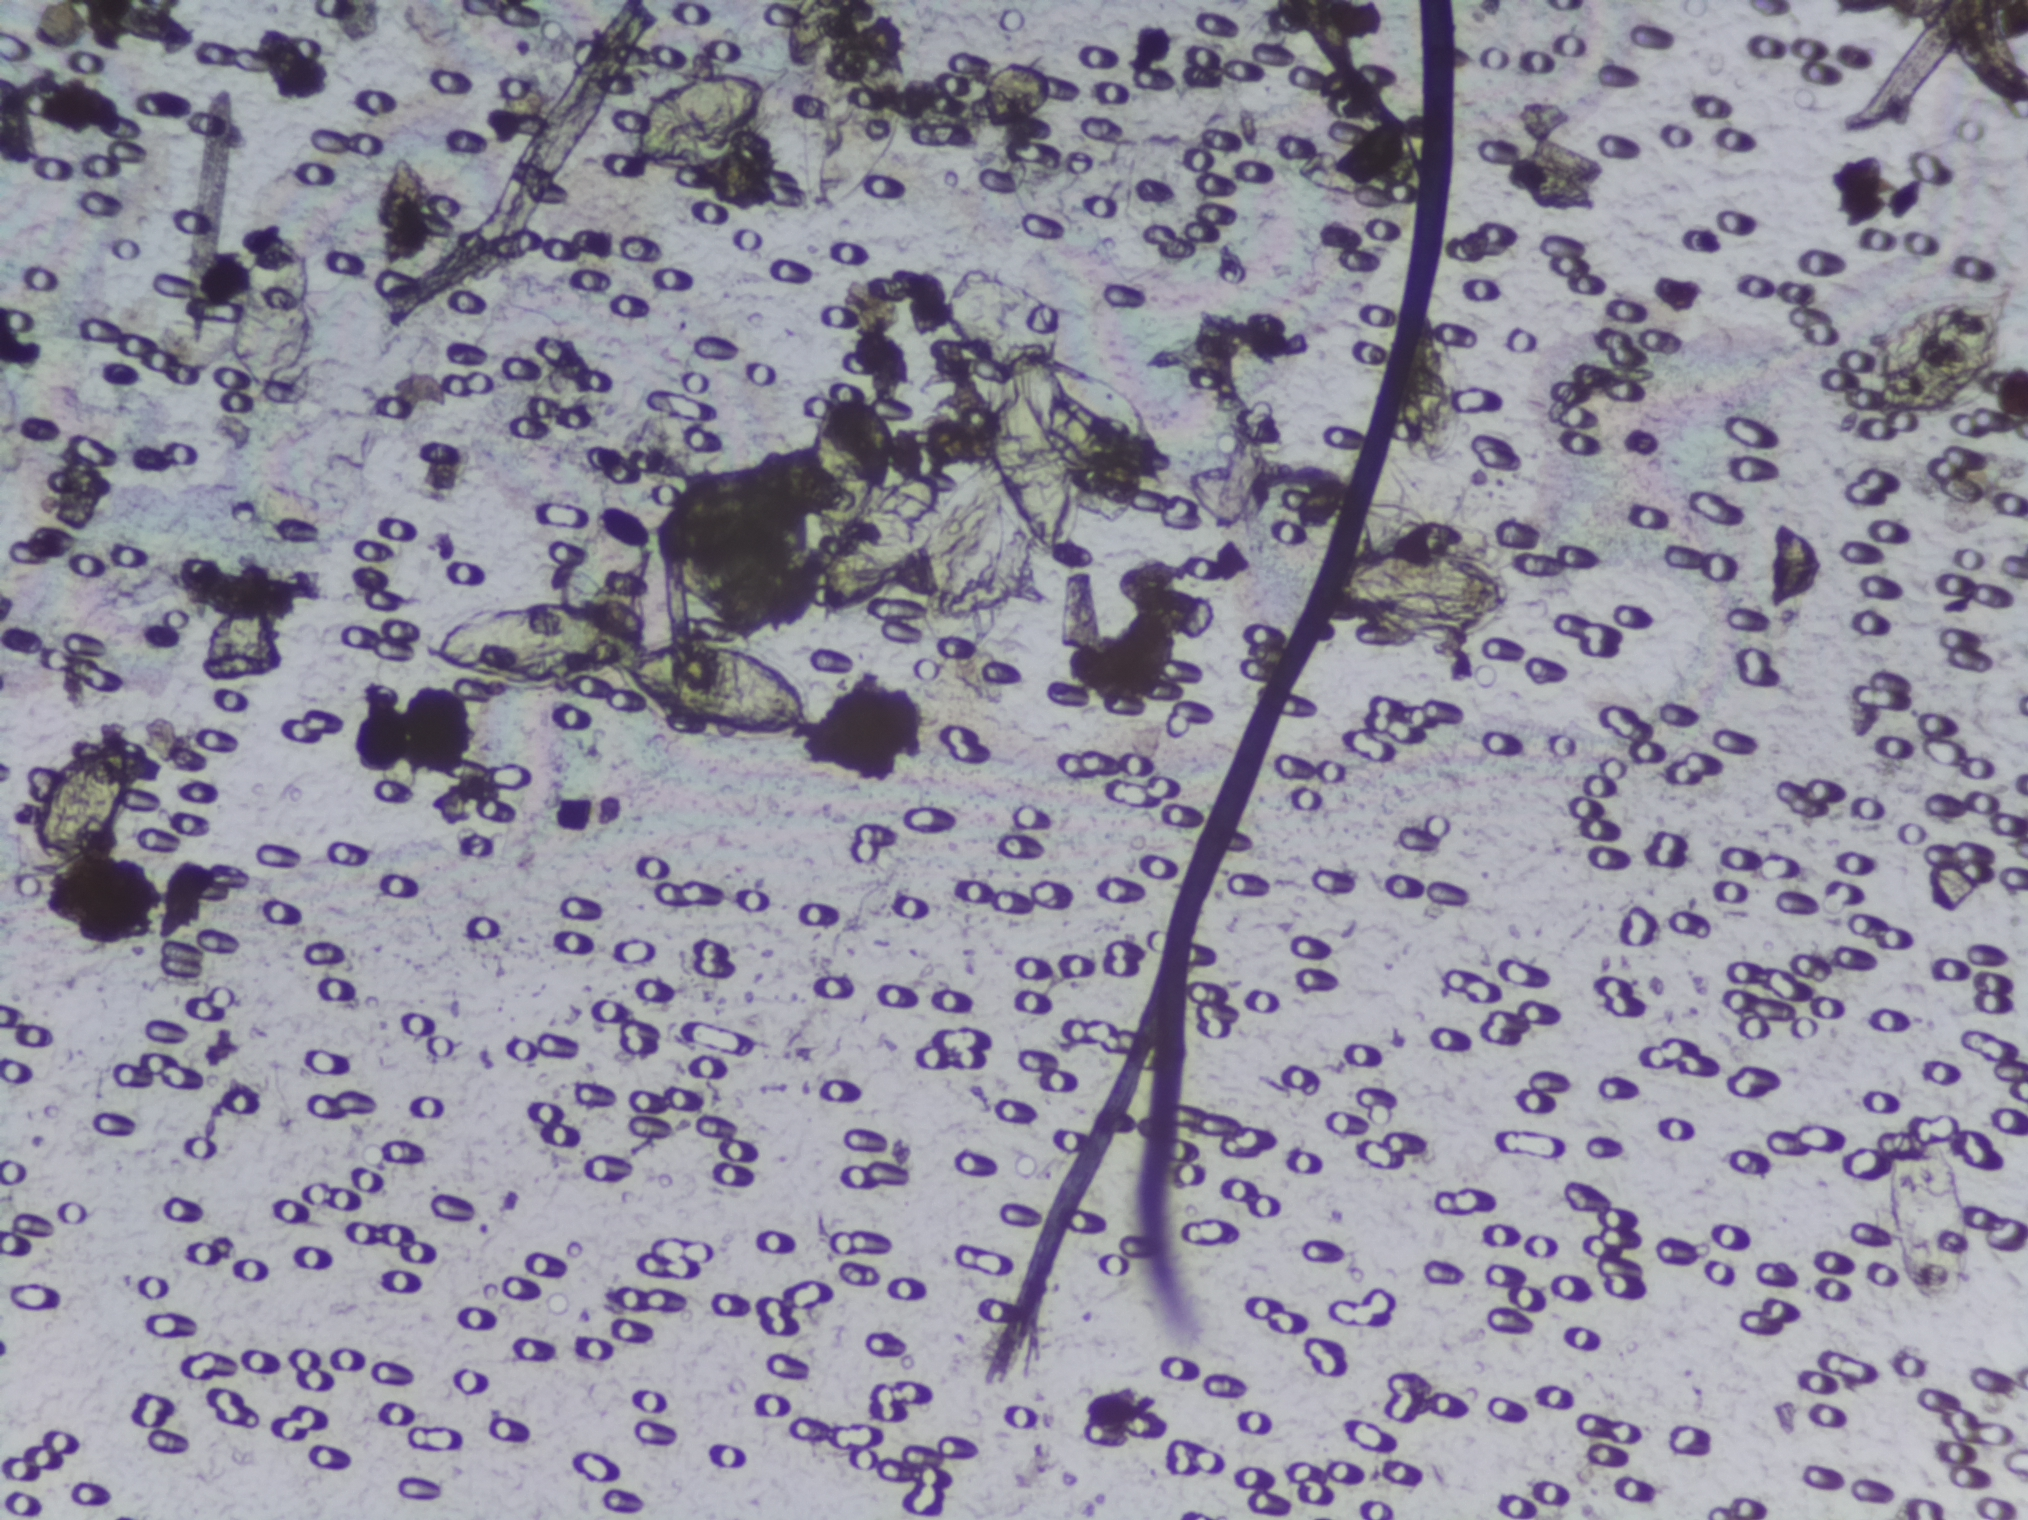
One field of view of a urine filter membrane, 4× objective, 2028 × 1520 pixels.
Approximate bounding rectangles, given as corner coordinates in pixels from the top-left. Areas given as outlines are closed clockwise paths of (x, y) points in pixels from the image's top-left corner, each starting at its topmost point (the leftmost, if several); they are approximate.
Schistosoma eggs are outlined in seven areas of this image, listed from left to right: box (x1=4, y1=735, x2=141, y2=886); box (x1=430, y1=592, x2=820, y2=754); box (x1=619, y1=63, x2=787, y2=185); outline (1050, 333), (1079, 344), (1131, 381), (1180, 434), (1184, 462), (1153, 478), (1162, 499), (1149, 512), (1134, 519), (1090, 513), (1061, 547), (1032, 555), (1035, 585), (1022, 598), (959, 624), (932, 624), (922, 622), (891, 582), (844, 613), (816, 615), (814, 592), (761, 565), (720, 510), (719, 461), (740, 452), (777, 452), (791, 467), (810, 446), (827, 384), (872, 394), (905, 436), (965, 438), (972, 424), (974, 366), (987, 346), (1062, 341) (eggs clustered together); box (x1=1315, y1=526, x2=1527, y2=644); box (x1=1386, y1=294, x2=1472, y2=466); box (x1=1844, y1=274, x2=2019, y2=435). Eggs that touch can end up inside the same outlined area.